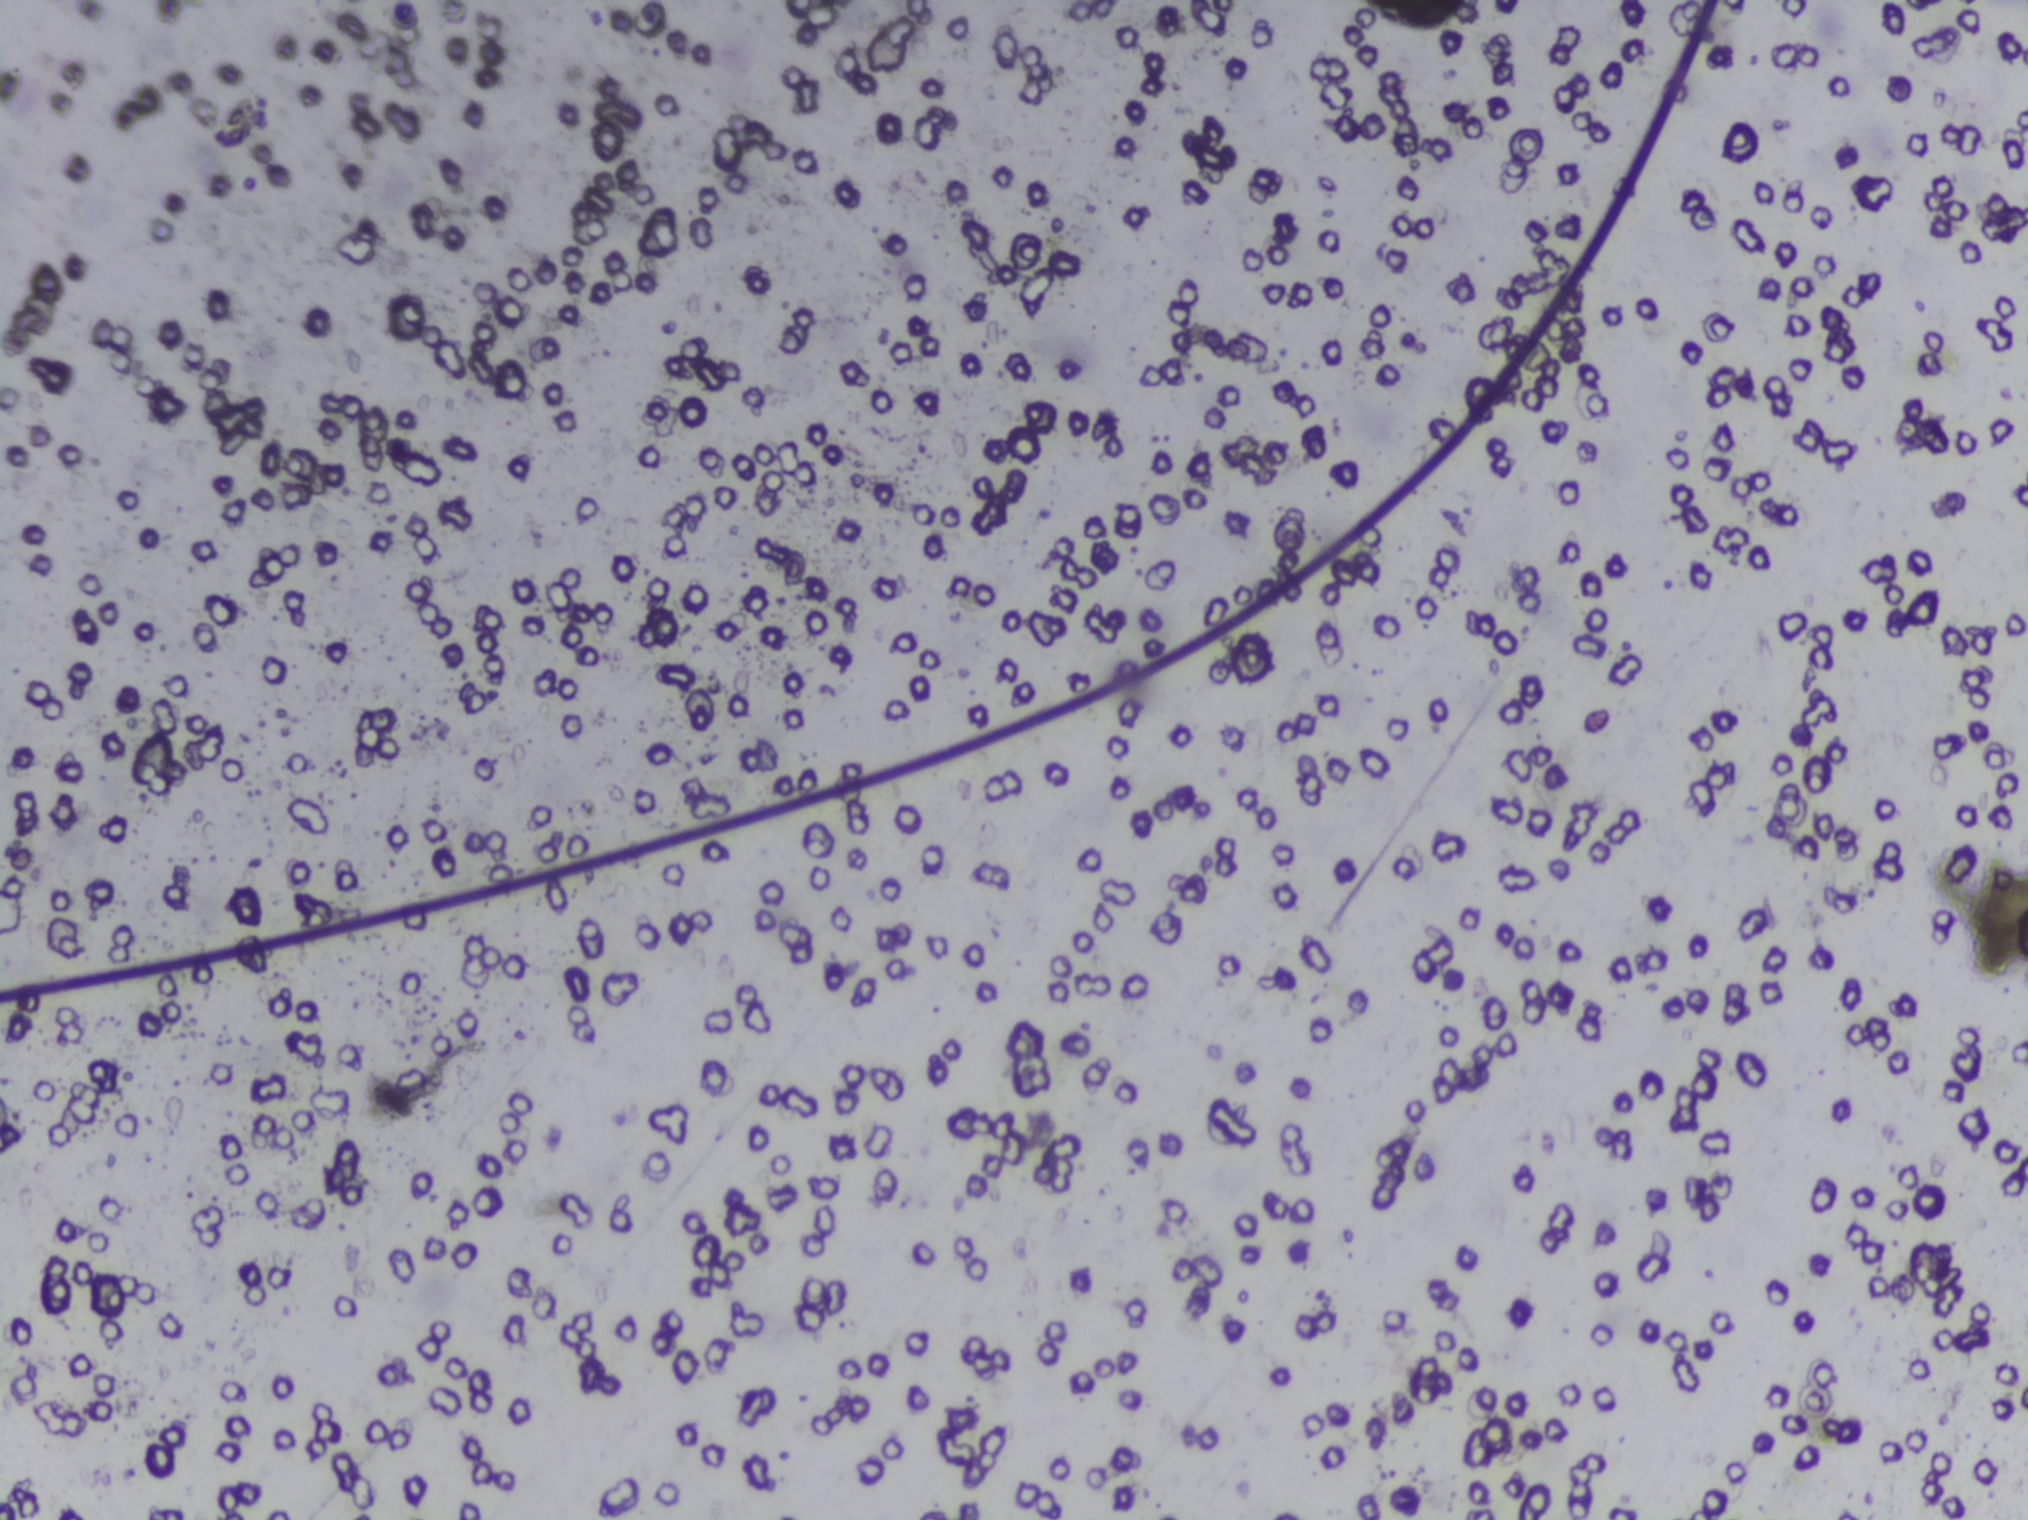
Photomicrograph of a urine filtration membrane, 4× objective.
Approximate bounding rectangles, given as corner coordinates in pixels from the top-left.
No Schistosoma egg is outlined in this image's expert annotation.